One field of view of a urine filter membrane, 4× objective, 2028 × 1520 pixels.
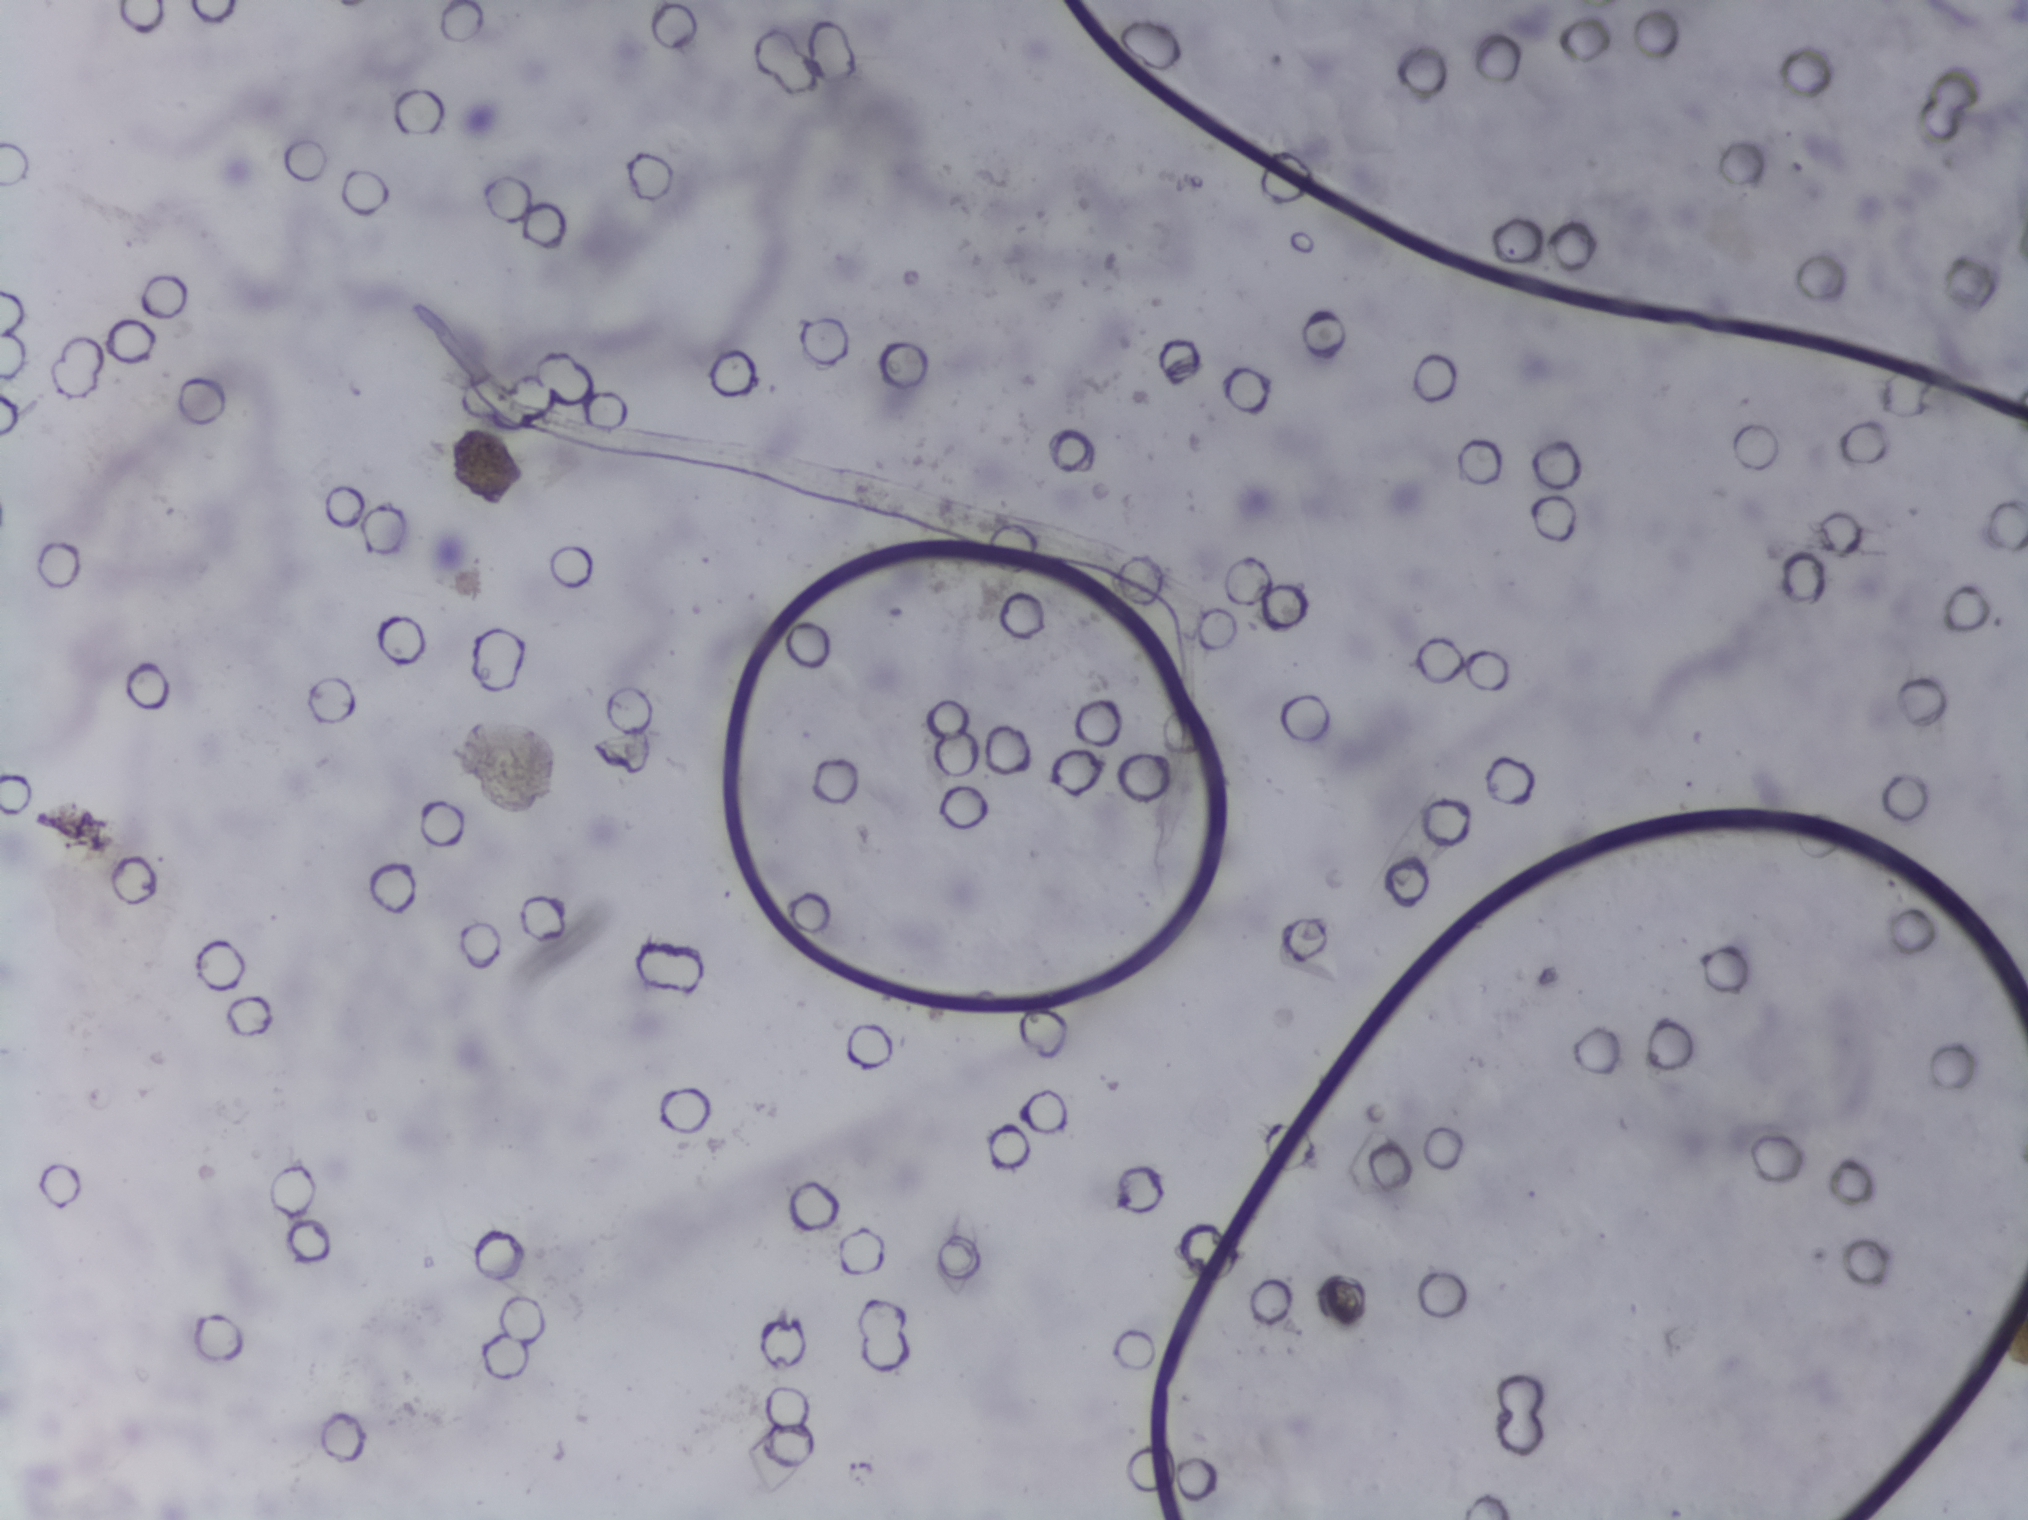
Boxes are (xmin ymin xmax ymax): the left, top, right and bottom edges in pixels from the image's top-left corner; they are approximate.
The expert annotation outlines no Schistosoma egg in this image.